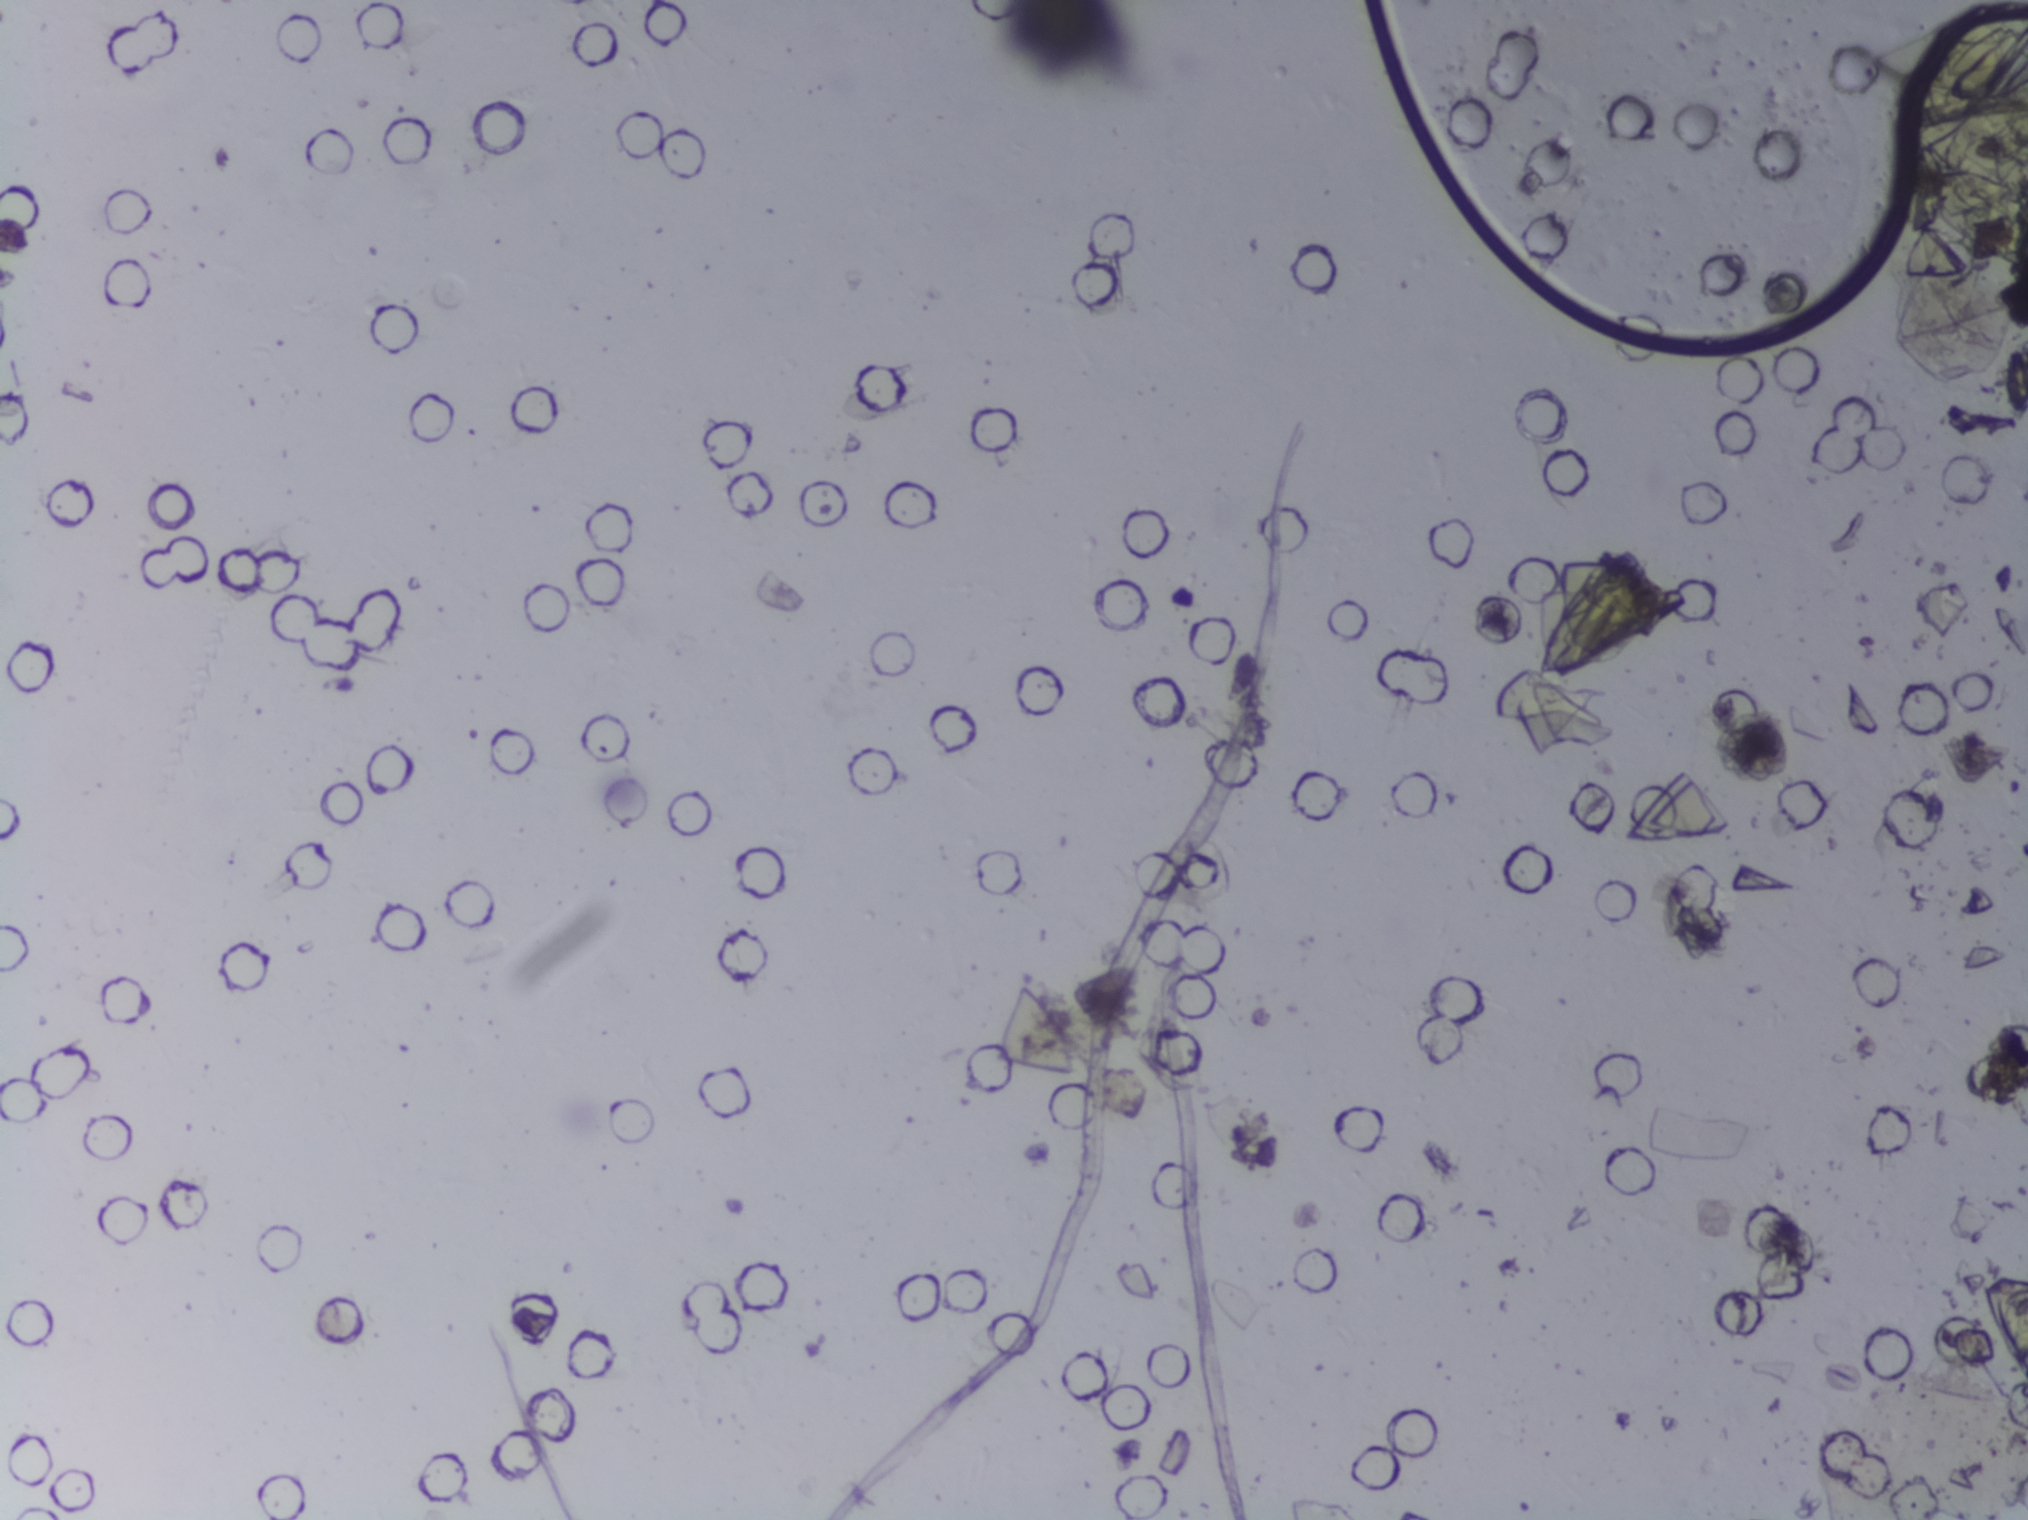
Photomicrograph of a urine filtration membrane, 4× objective.
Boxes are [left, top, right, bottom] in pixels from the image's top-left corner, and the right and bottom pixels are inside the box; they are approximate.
The expert annotation marks no Schistosoma egg in this field of view.